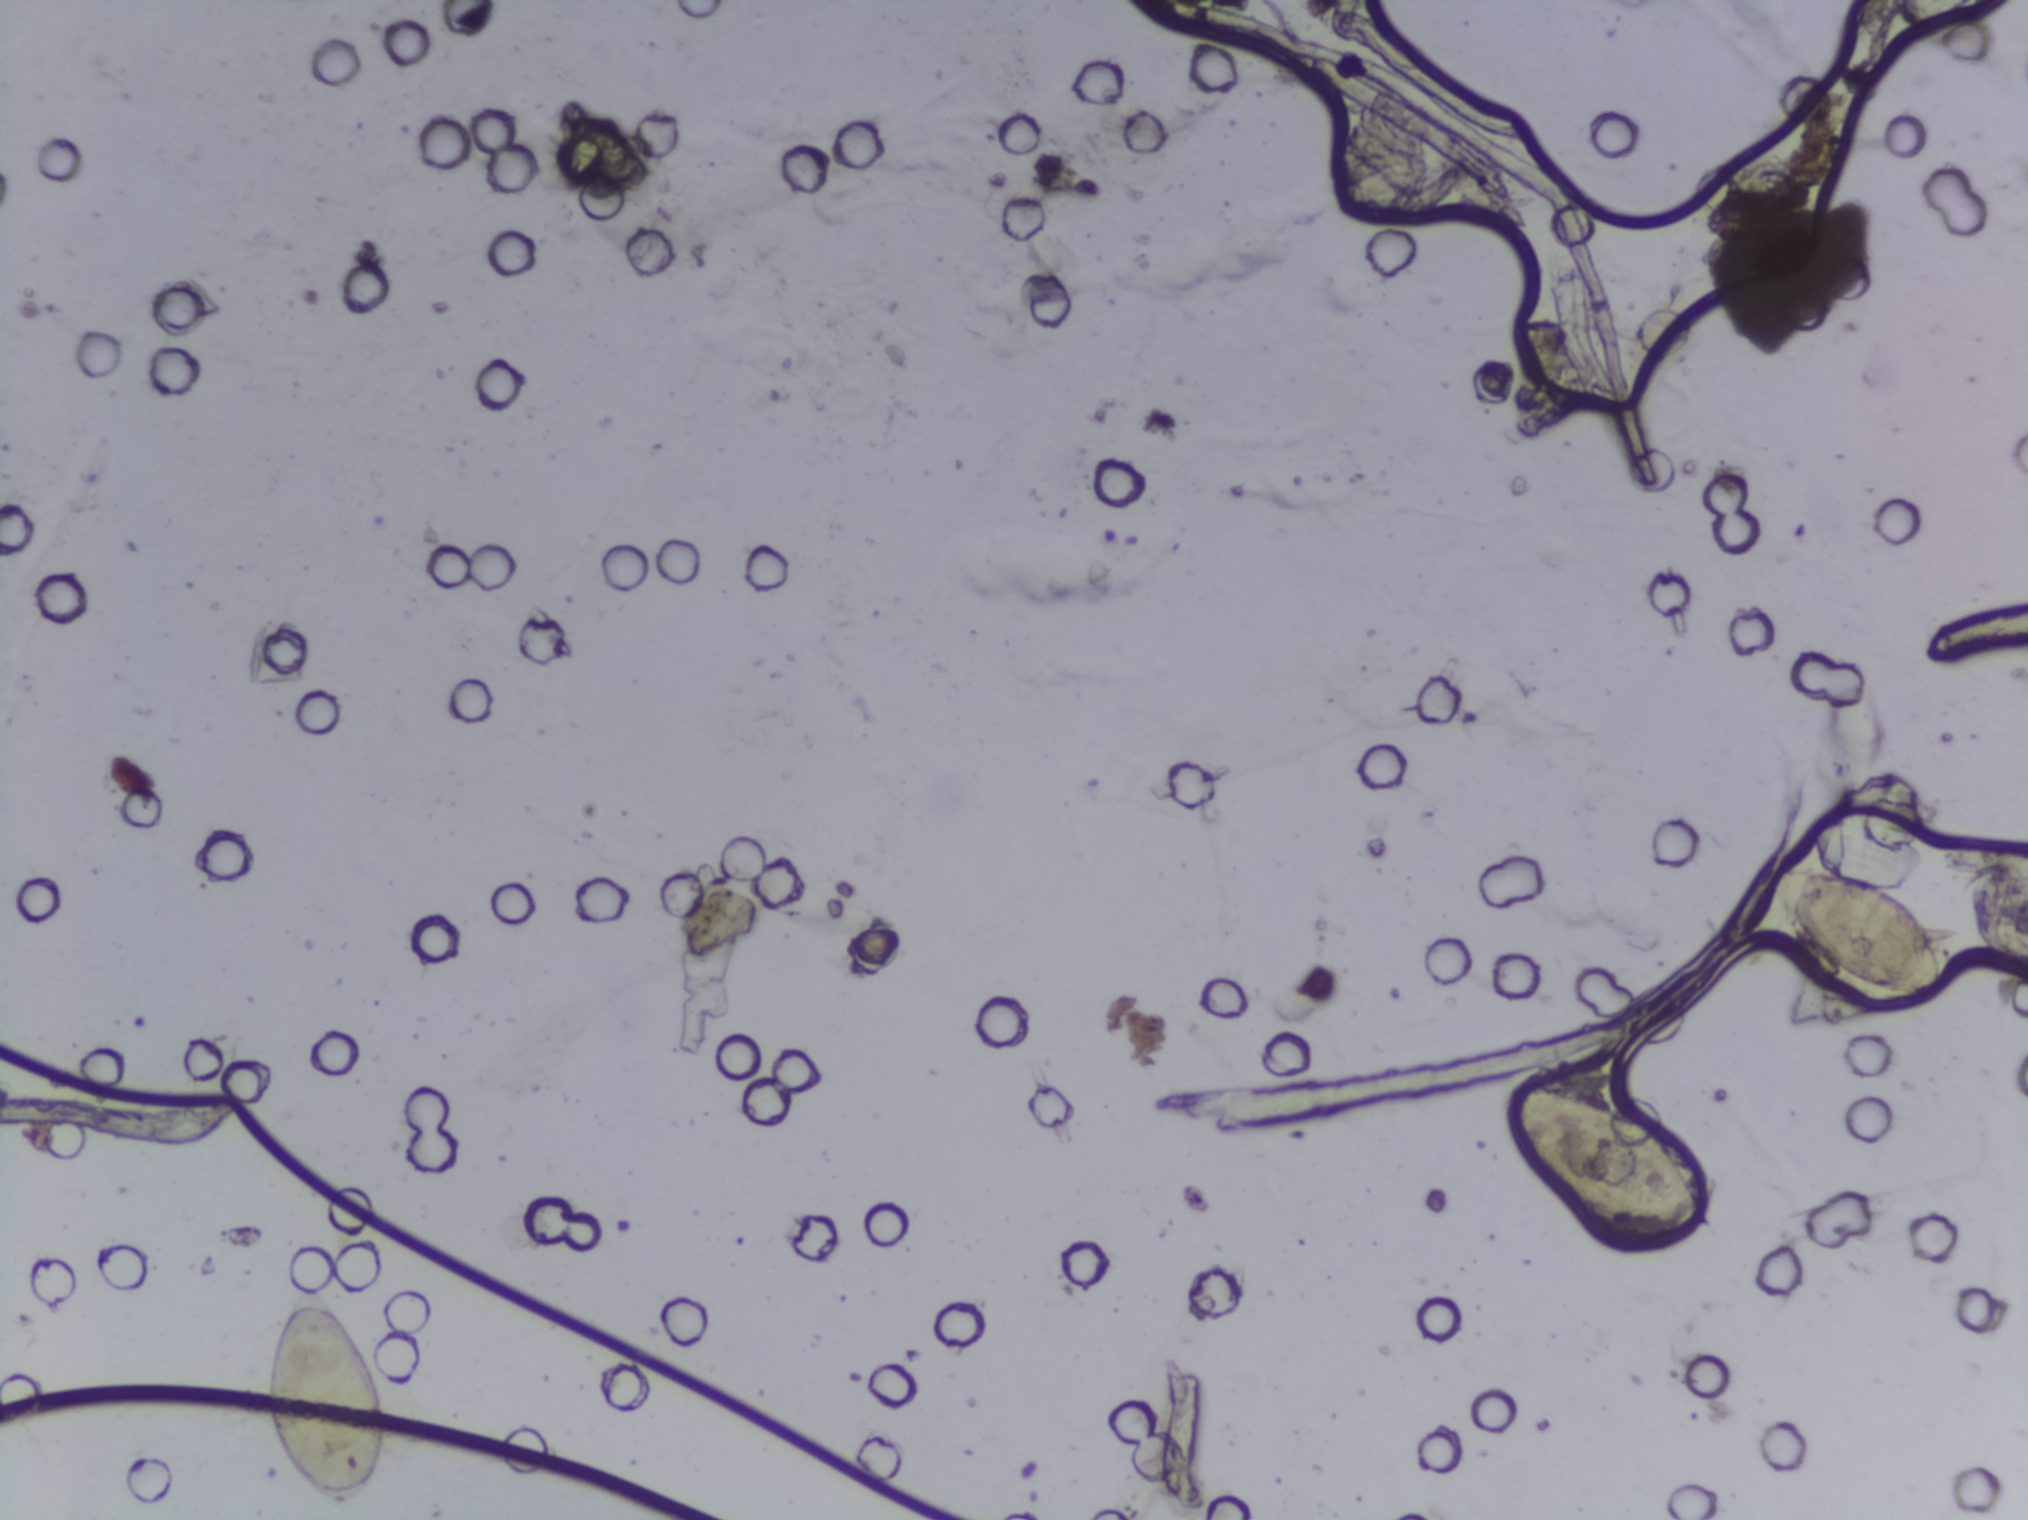
Photomicrograph of a urine filtration membrane, 4× objective.
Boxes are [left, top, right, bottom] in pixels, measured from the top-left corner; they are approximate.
Schistosoma eggs are outlined in the expert annotation at [263, 1283, 387, 1510]; [1498, 1084, 1715, 1229]; [1765, 868, 1947, 995]. The marked pixels themselves, not the boxes around them, cover about 1.8% of the image. A single outlined area may contain several eggs.